One field of view of a urine filter membrane, 4× objective, 2028 × 1520 pixels.
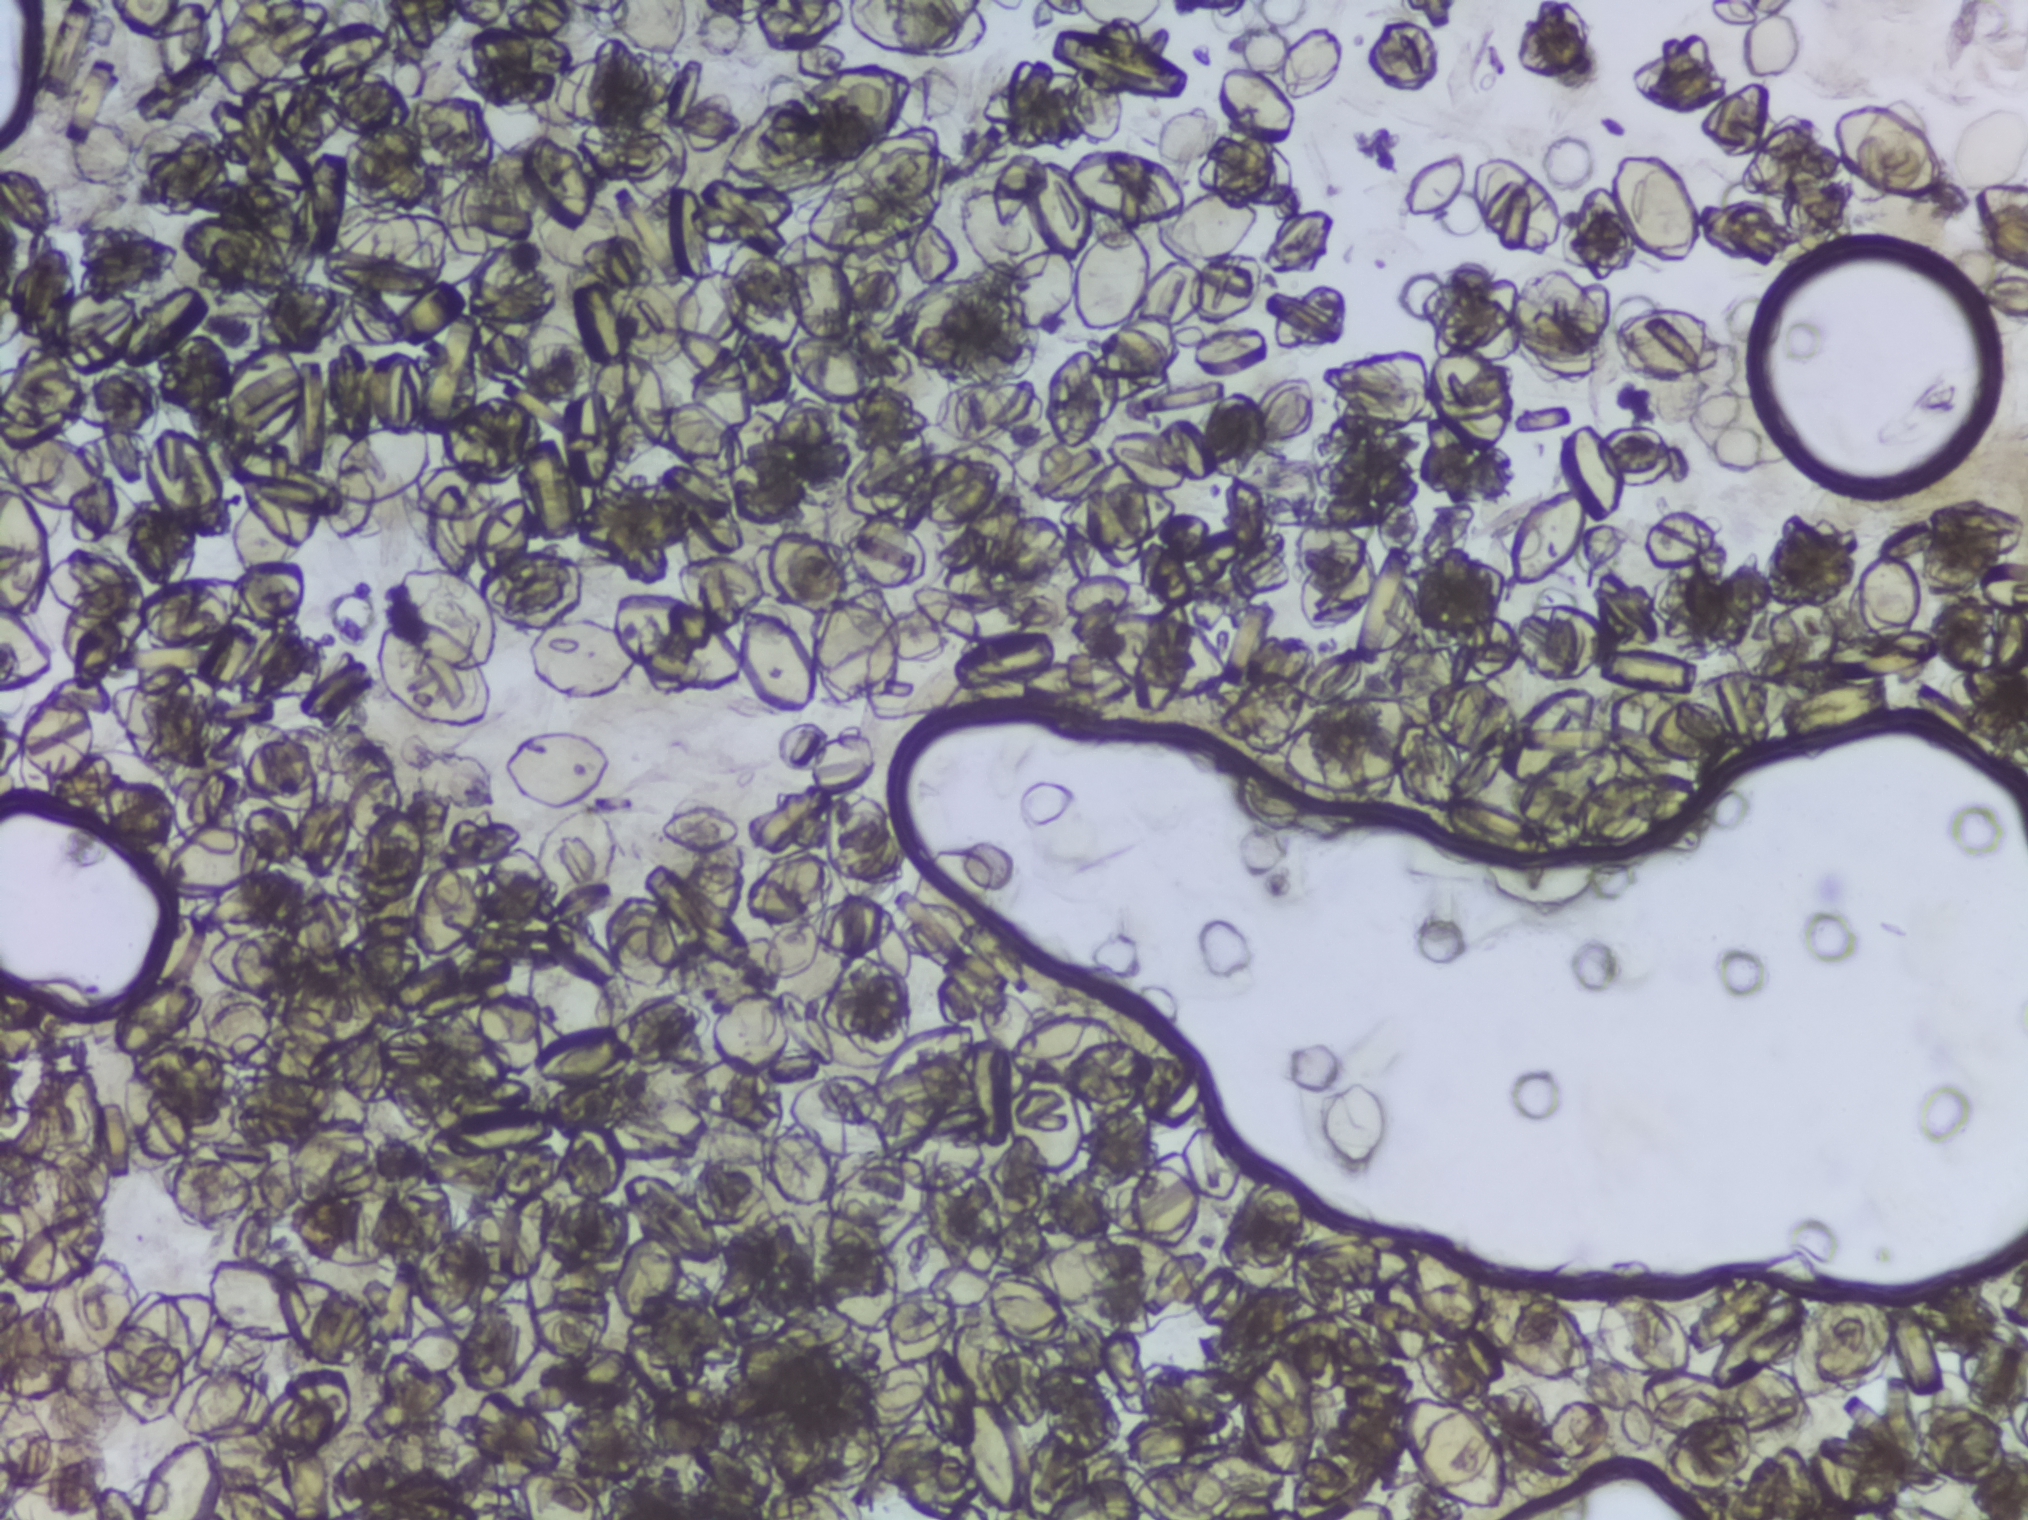
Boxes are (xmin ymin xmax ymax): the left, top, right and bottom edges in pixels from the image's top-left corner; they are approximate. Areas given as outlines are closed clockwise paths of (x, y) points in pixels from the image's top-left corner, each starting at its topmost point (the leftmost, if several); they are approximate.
The expert annotation marks no Schistosoma egg in this field of view.